Urine filtration membrane under a 4× objective, photographed by an automated digital microscope.
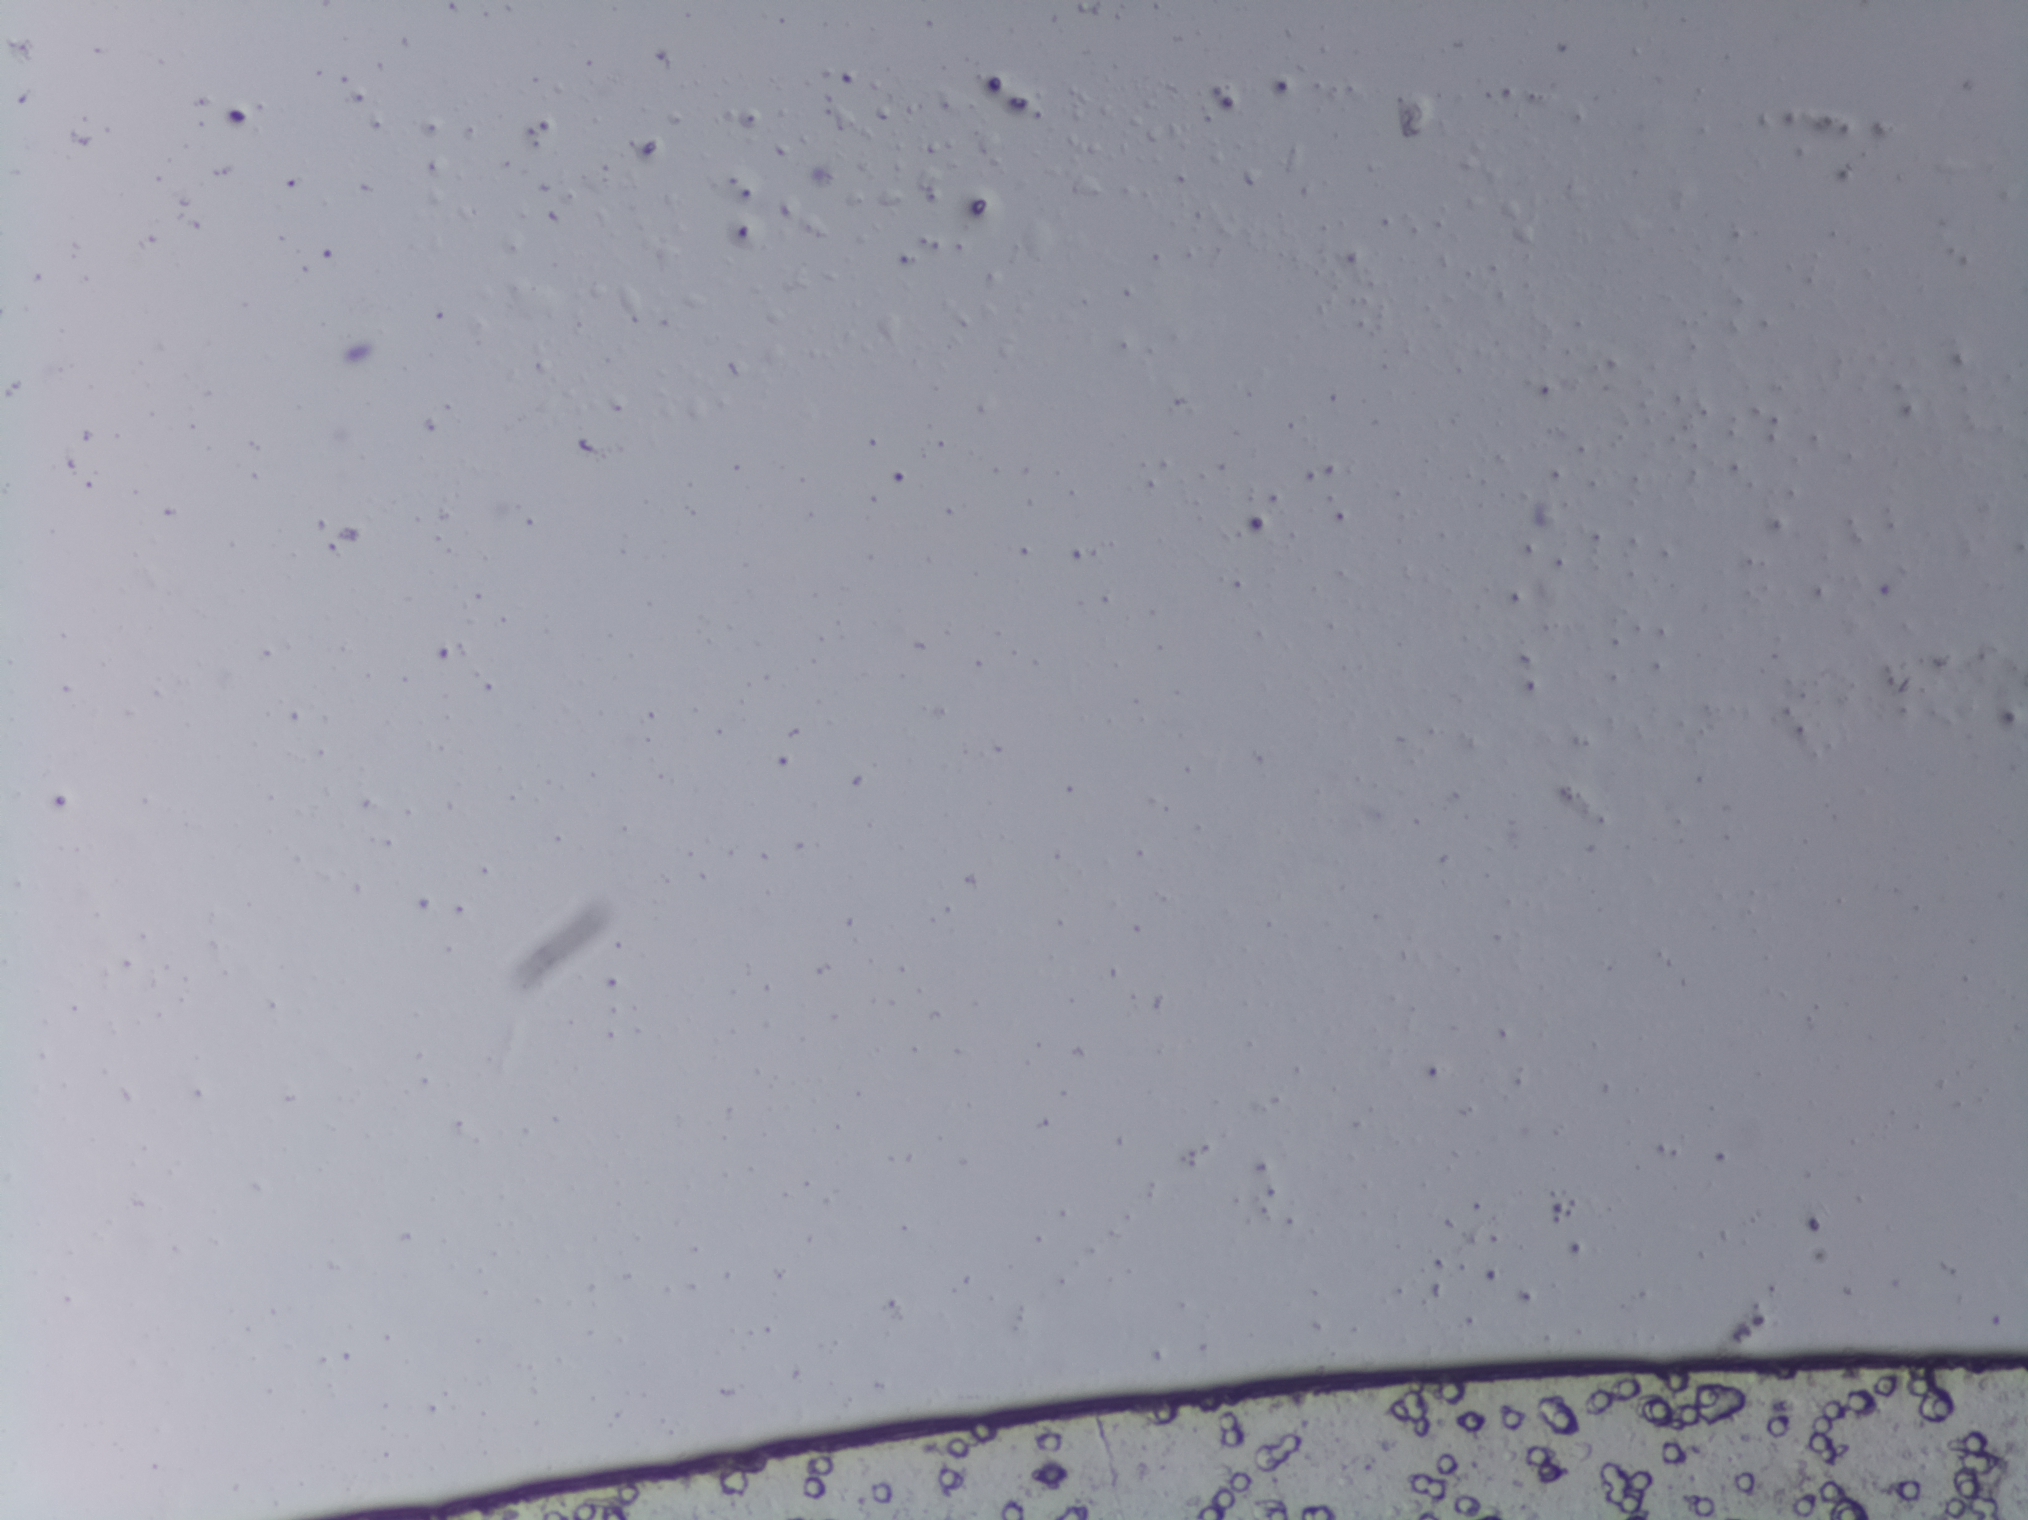
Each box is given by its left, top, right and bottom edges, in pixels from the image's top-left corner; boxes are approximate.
No Schistosoma egg is outlined in this image's expert annotation.